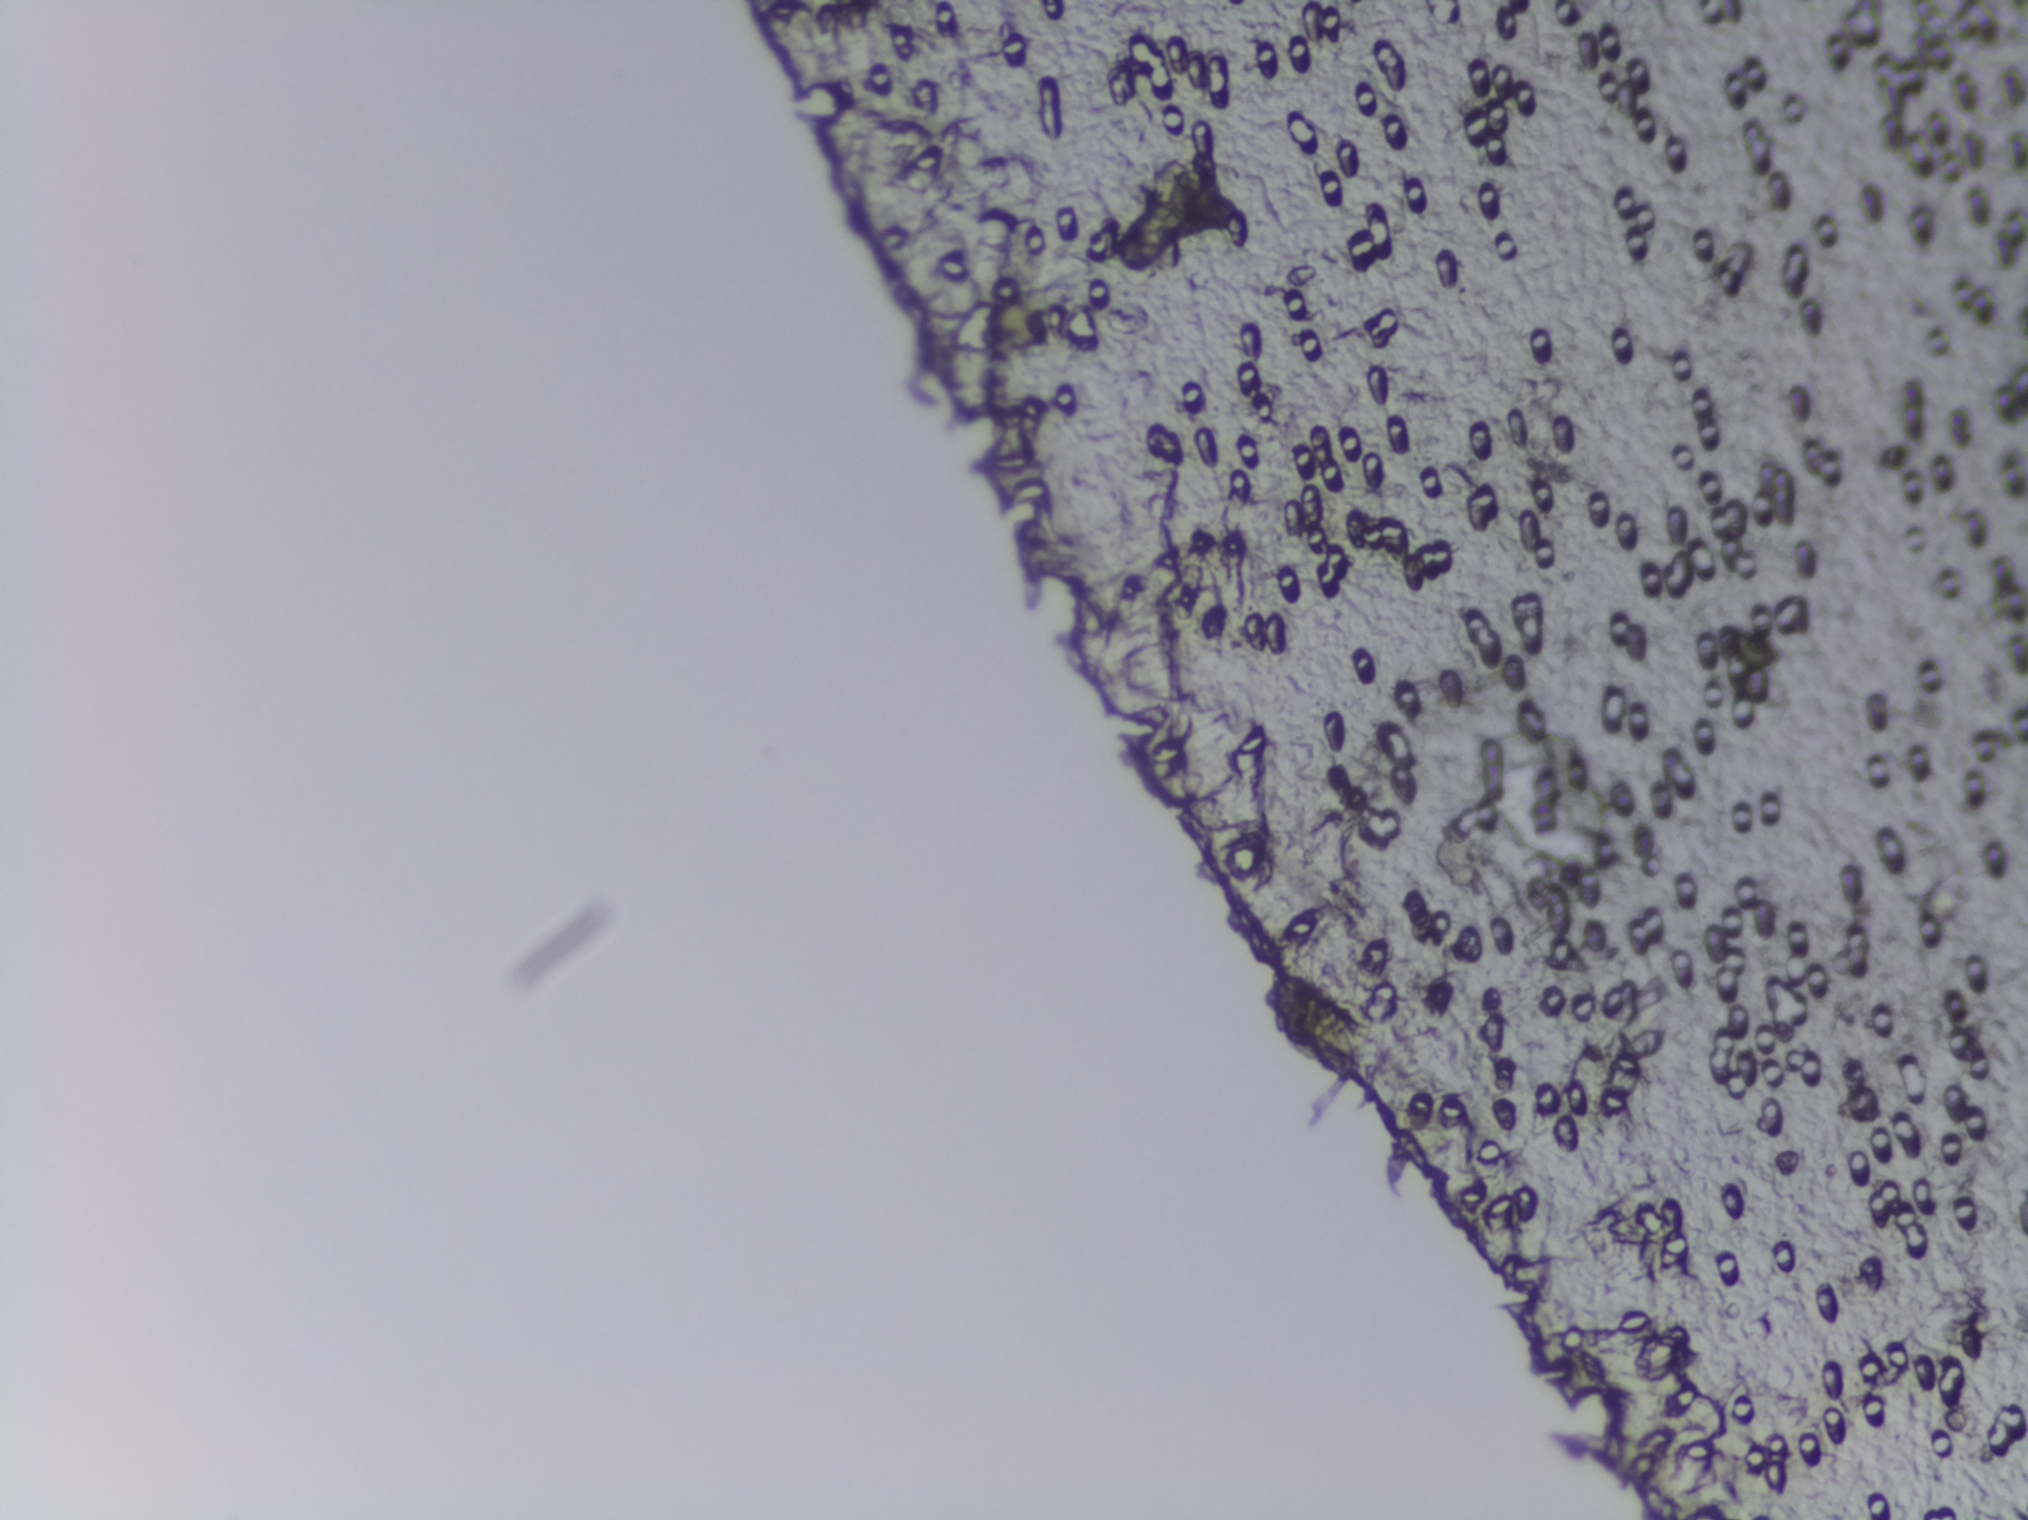
Urine filtration membrane under a 4× objective, photographed by an automated digital microscope.
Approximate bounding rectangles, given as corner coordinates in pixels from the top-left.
Schistosoma eggs: none outlined.